One field of view of a urine filter membrane, 4× objective, 2028 × 1520 pixels.
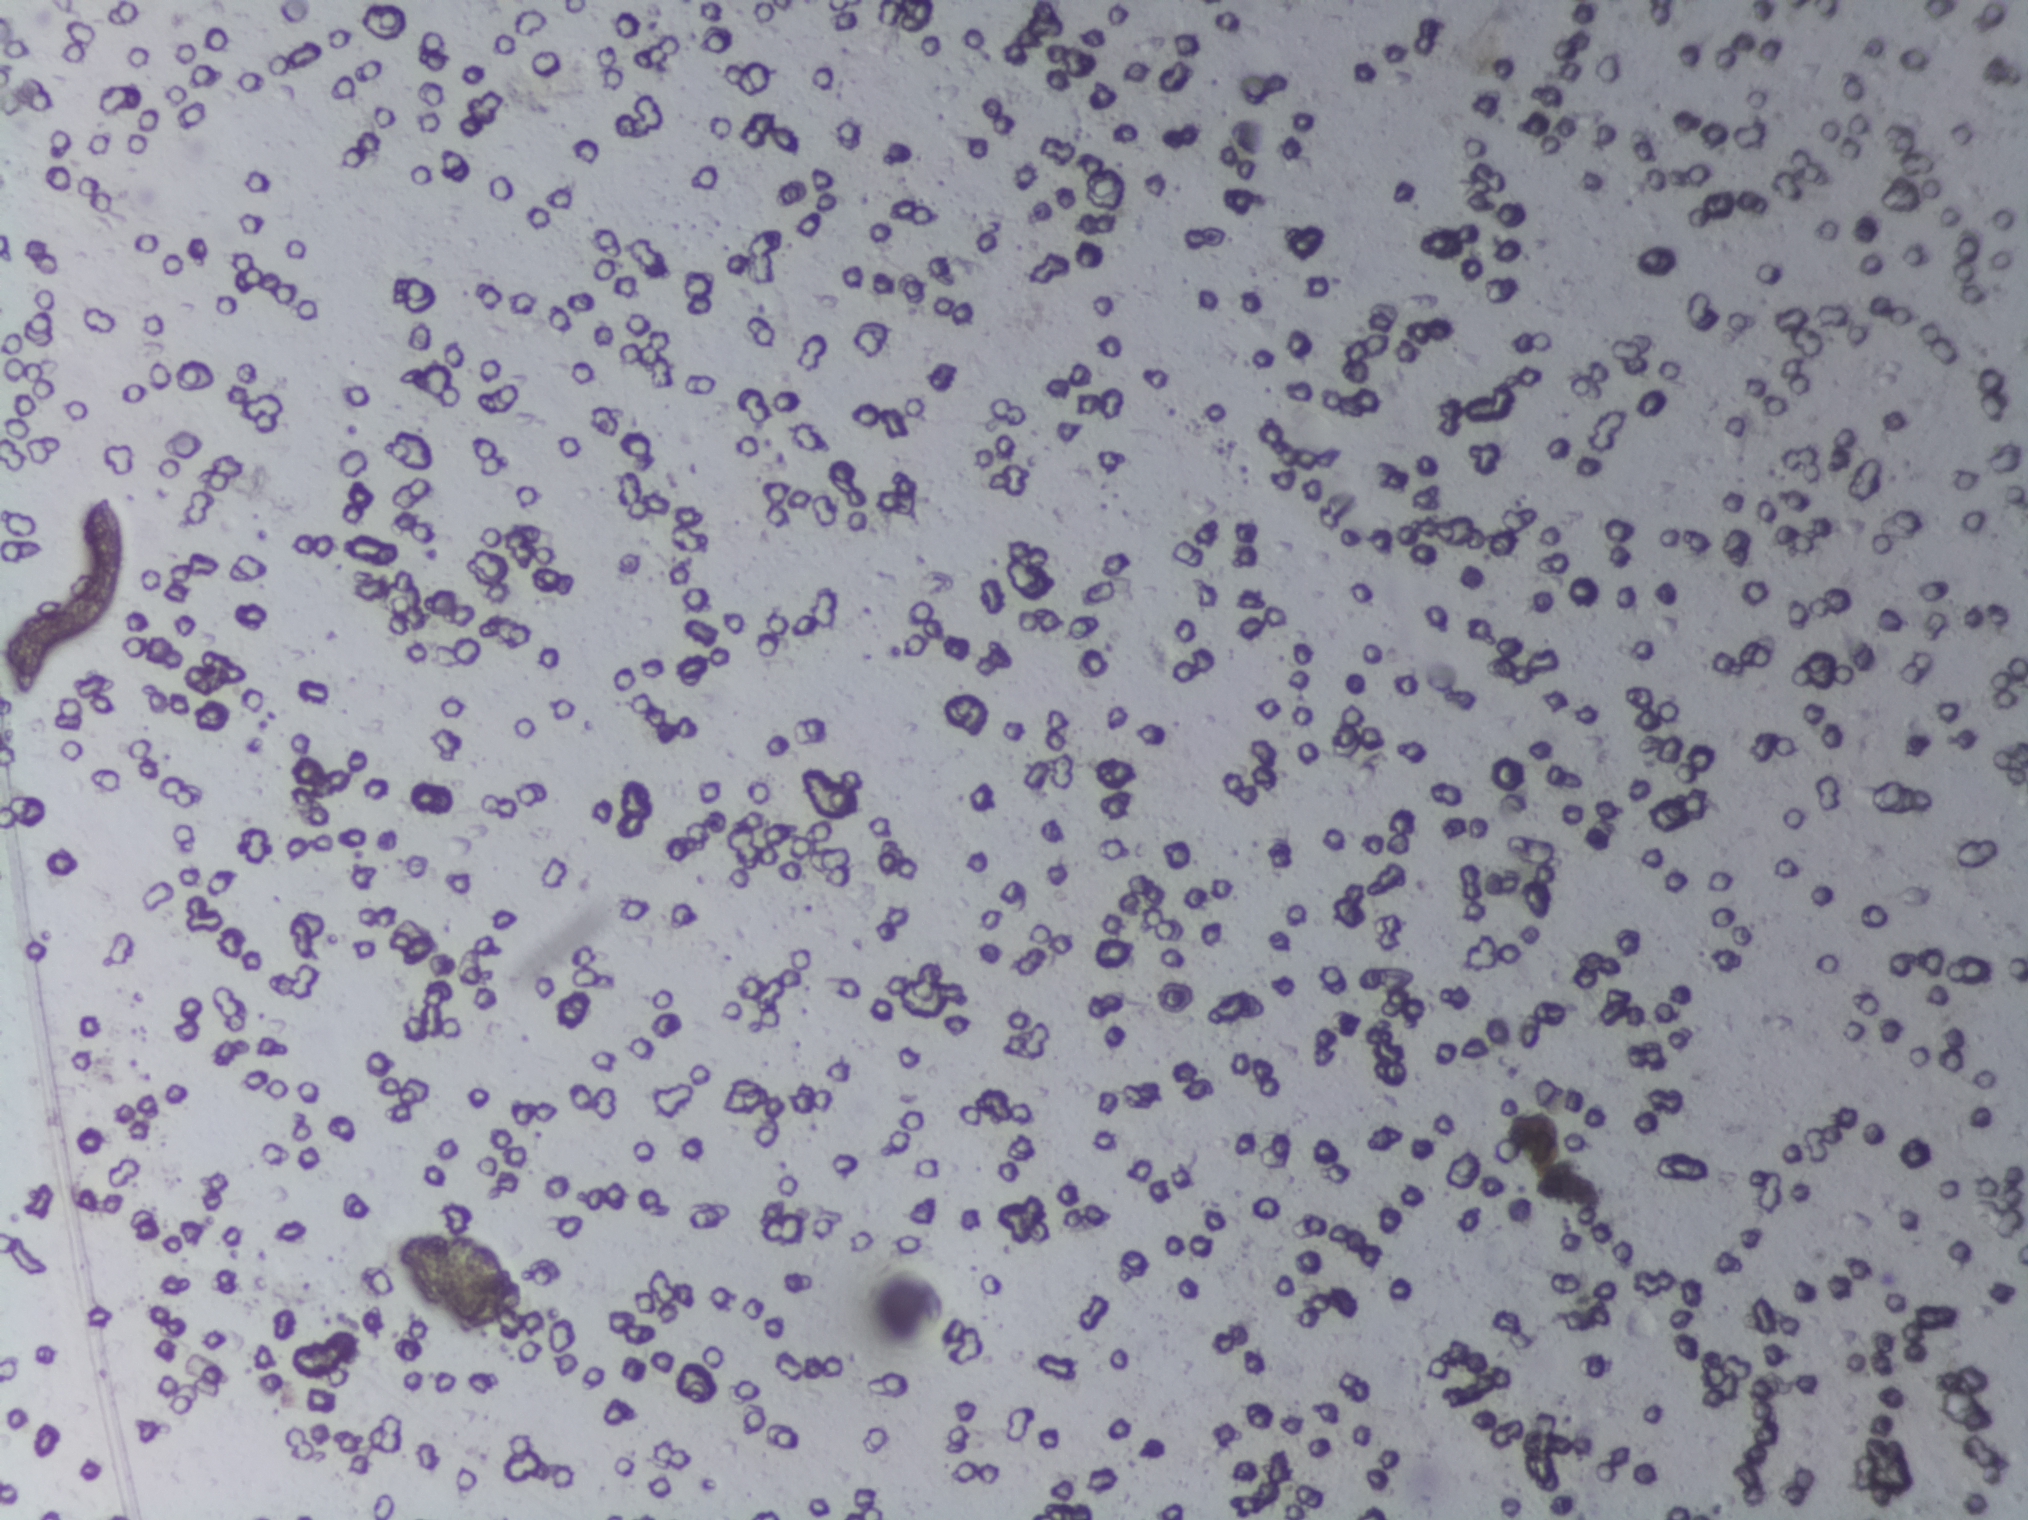
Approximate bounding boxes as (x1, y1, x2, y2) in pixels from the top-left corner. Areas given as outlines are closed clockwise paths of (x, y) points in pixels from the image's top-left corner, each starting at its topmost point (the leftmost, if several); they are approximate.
No area of this image was outlined as a Schistosoma egg.